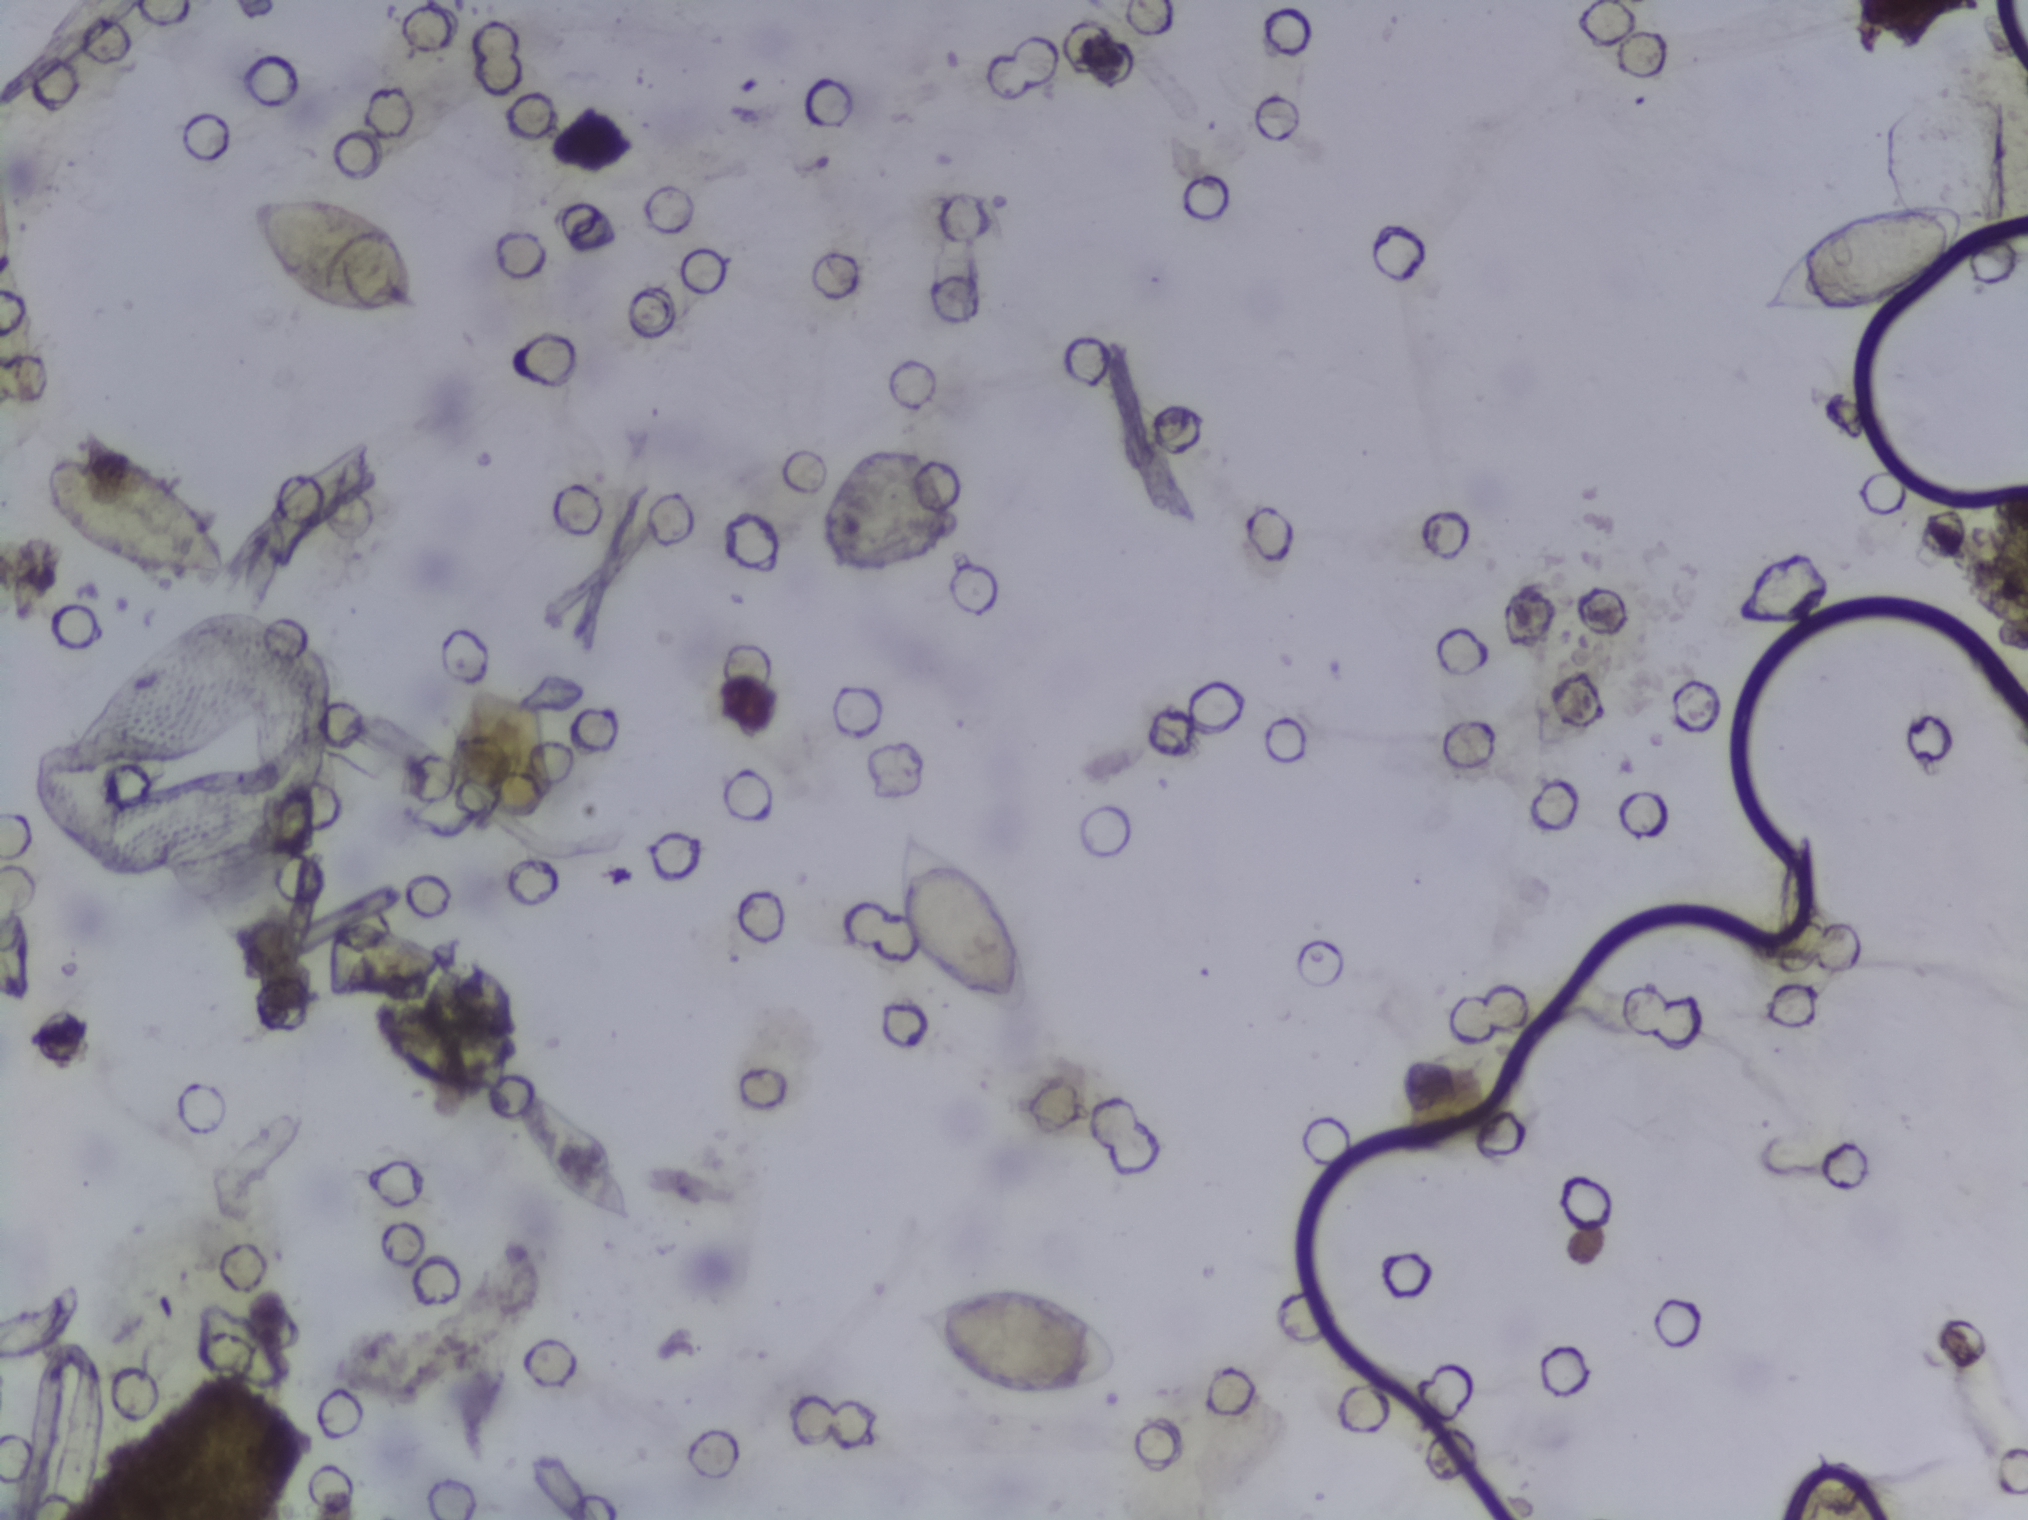
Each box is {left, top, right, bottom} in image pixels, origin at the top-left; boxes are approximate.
Schistosoma eggs are outlined in the expert annotation at {43, 436, 227, 575}; {250, 194, 422, 314}; {511, 1091, 634, 1225}; {891, 830, 1031, 1017}; {909, 1285, 1120, 1402}; {1755, 202, 1962, 321} (left to right). The marked pixels themselves, not the boxes around them, cover about 2.9% of the image. An outlined area can hold more than one egg. A marked egg may occasionally be S. mansoni rather than S. haematobium.
Microscope photograph (4× objective) of a membrane that a urine sample was filtered through.